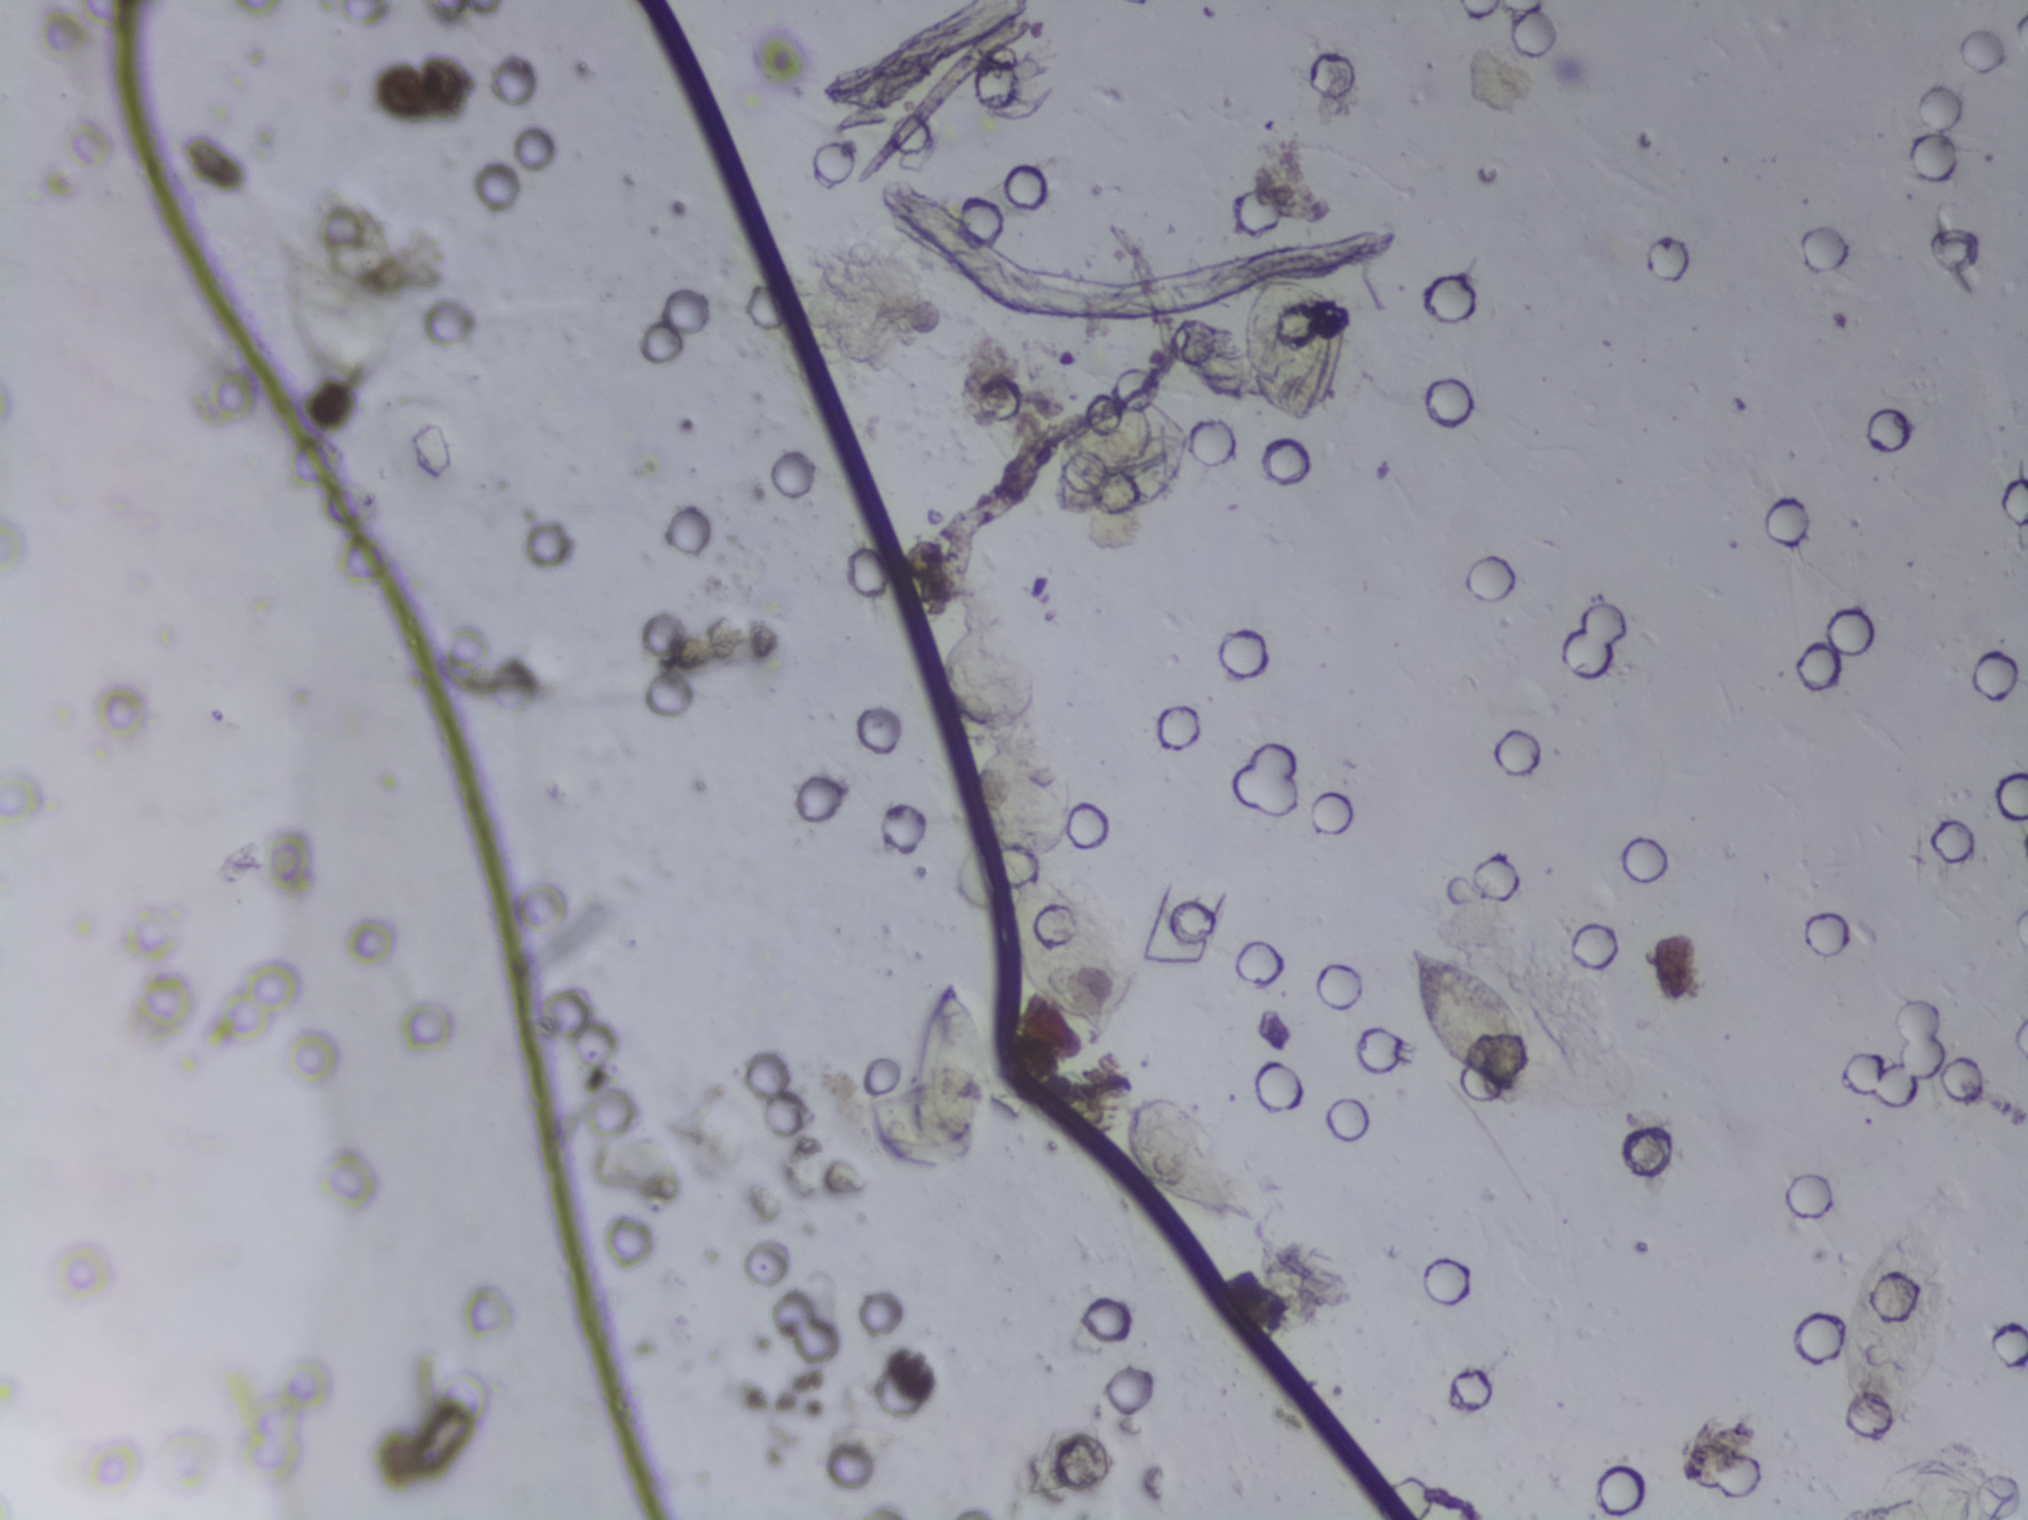
Urine filter membrane photographed through a 4× microscope objective.
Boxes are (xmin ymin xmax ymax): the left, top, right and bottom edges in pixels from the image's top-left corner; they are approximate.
Areas outlined as Schistosoma eggs, left to right:
1. (xmin=900 ymin=979 xmax=991 ymax=1162)
2. (xmin=1122 ymin=1091 xmax=1249 ymax=1225)
3. (xmin=1238 ymin=274 xmax=1341 ymax=429)
4. (xmin=1400 ymin=941 xmax=1532 ymax=1093)
Eggs that touch can end up inside the same outlined area.